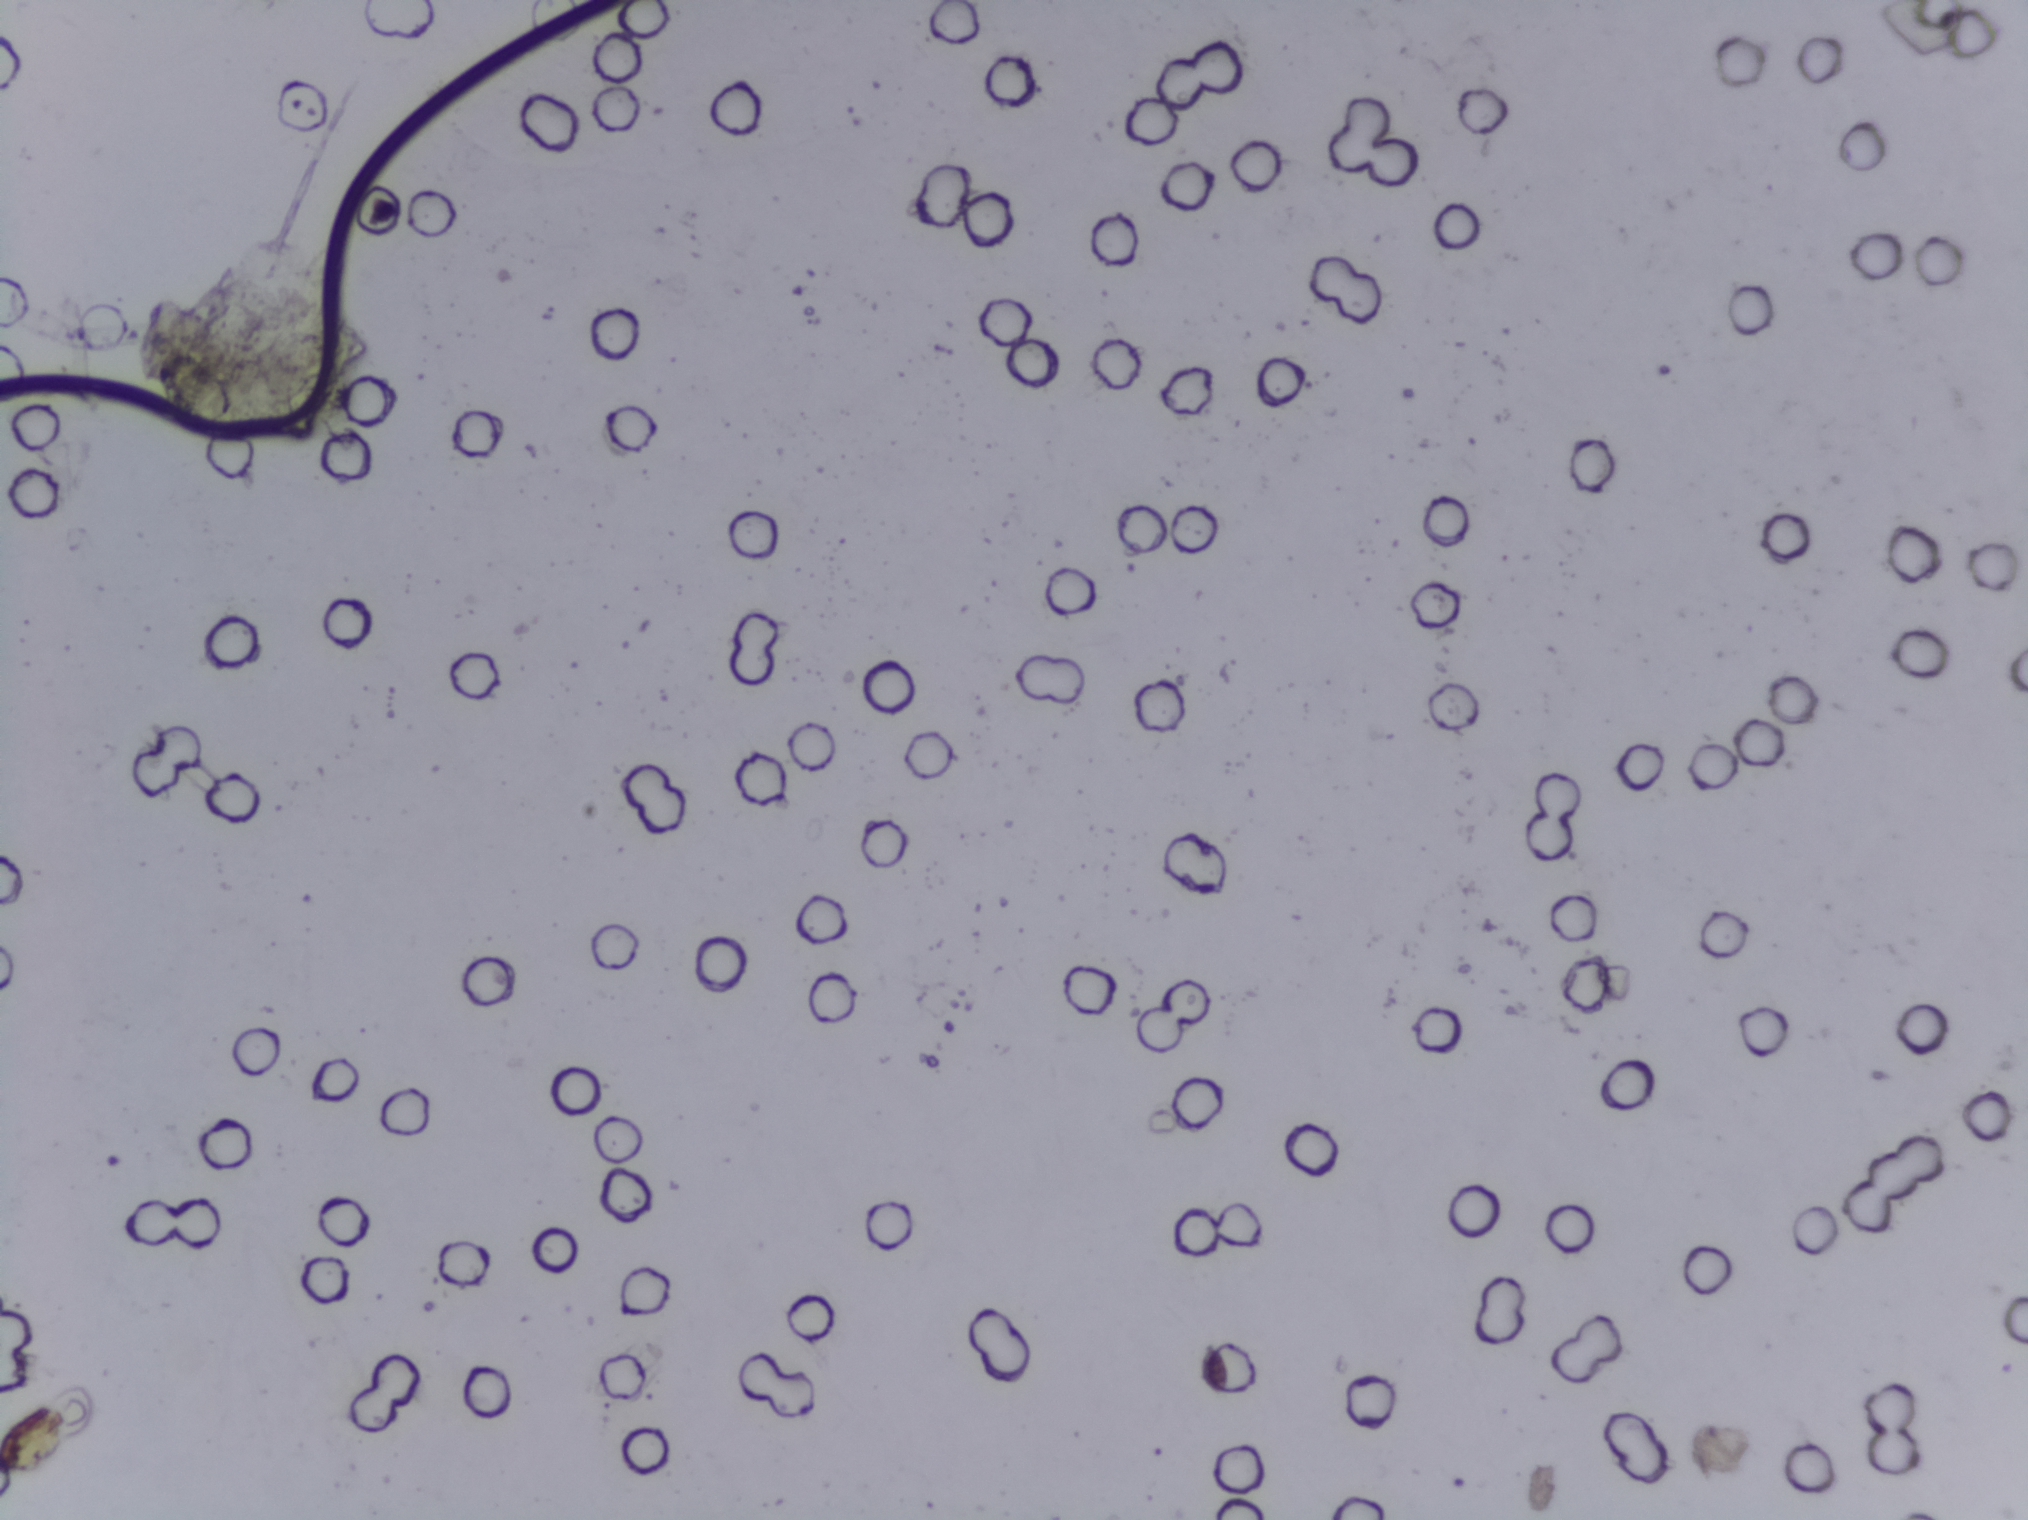
Photomicrograph of a urine filtration membrane, 4× objective.
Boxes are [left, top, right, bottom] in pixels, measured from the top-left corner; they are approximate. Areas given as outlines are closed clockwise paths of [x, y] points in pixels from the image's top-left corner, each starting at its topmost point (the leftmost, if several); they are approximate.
The expert annotation marks no Schistosoma egg in this field of view.